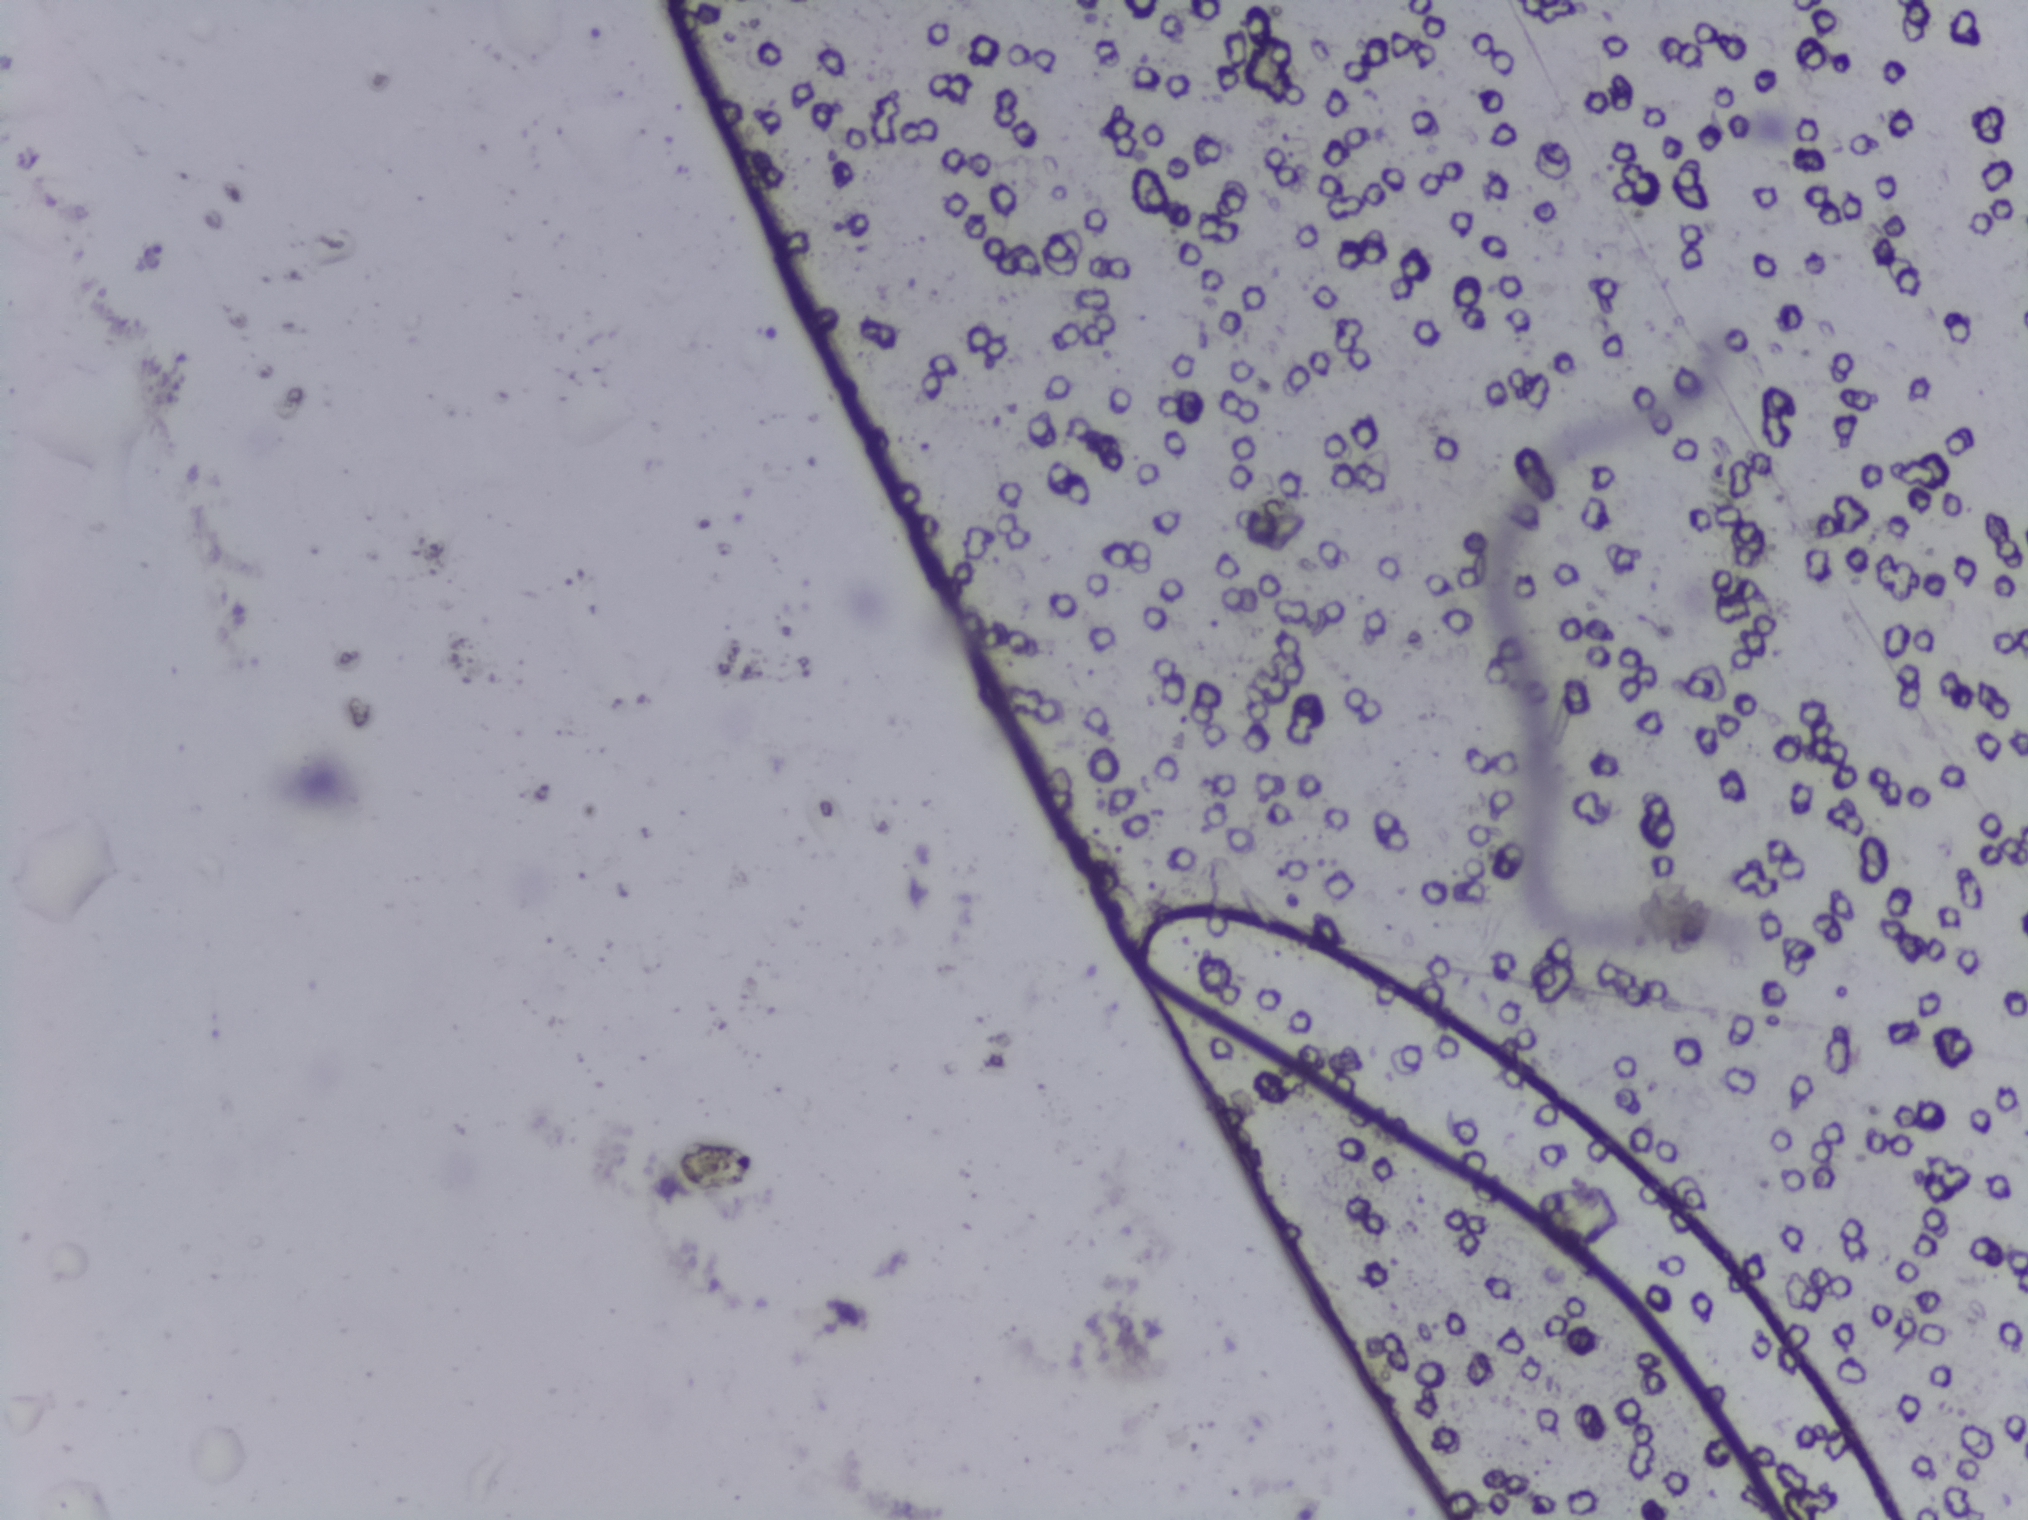
Photograph from an automated digital microscope: urine filter membrane, 4× objective.
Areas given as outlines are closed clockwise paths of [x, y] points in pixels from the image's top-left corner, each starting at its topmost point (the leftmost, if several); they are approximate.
The expert annotation marks no Schistosoma egg in this field of view.